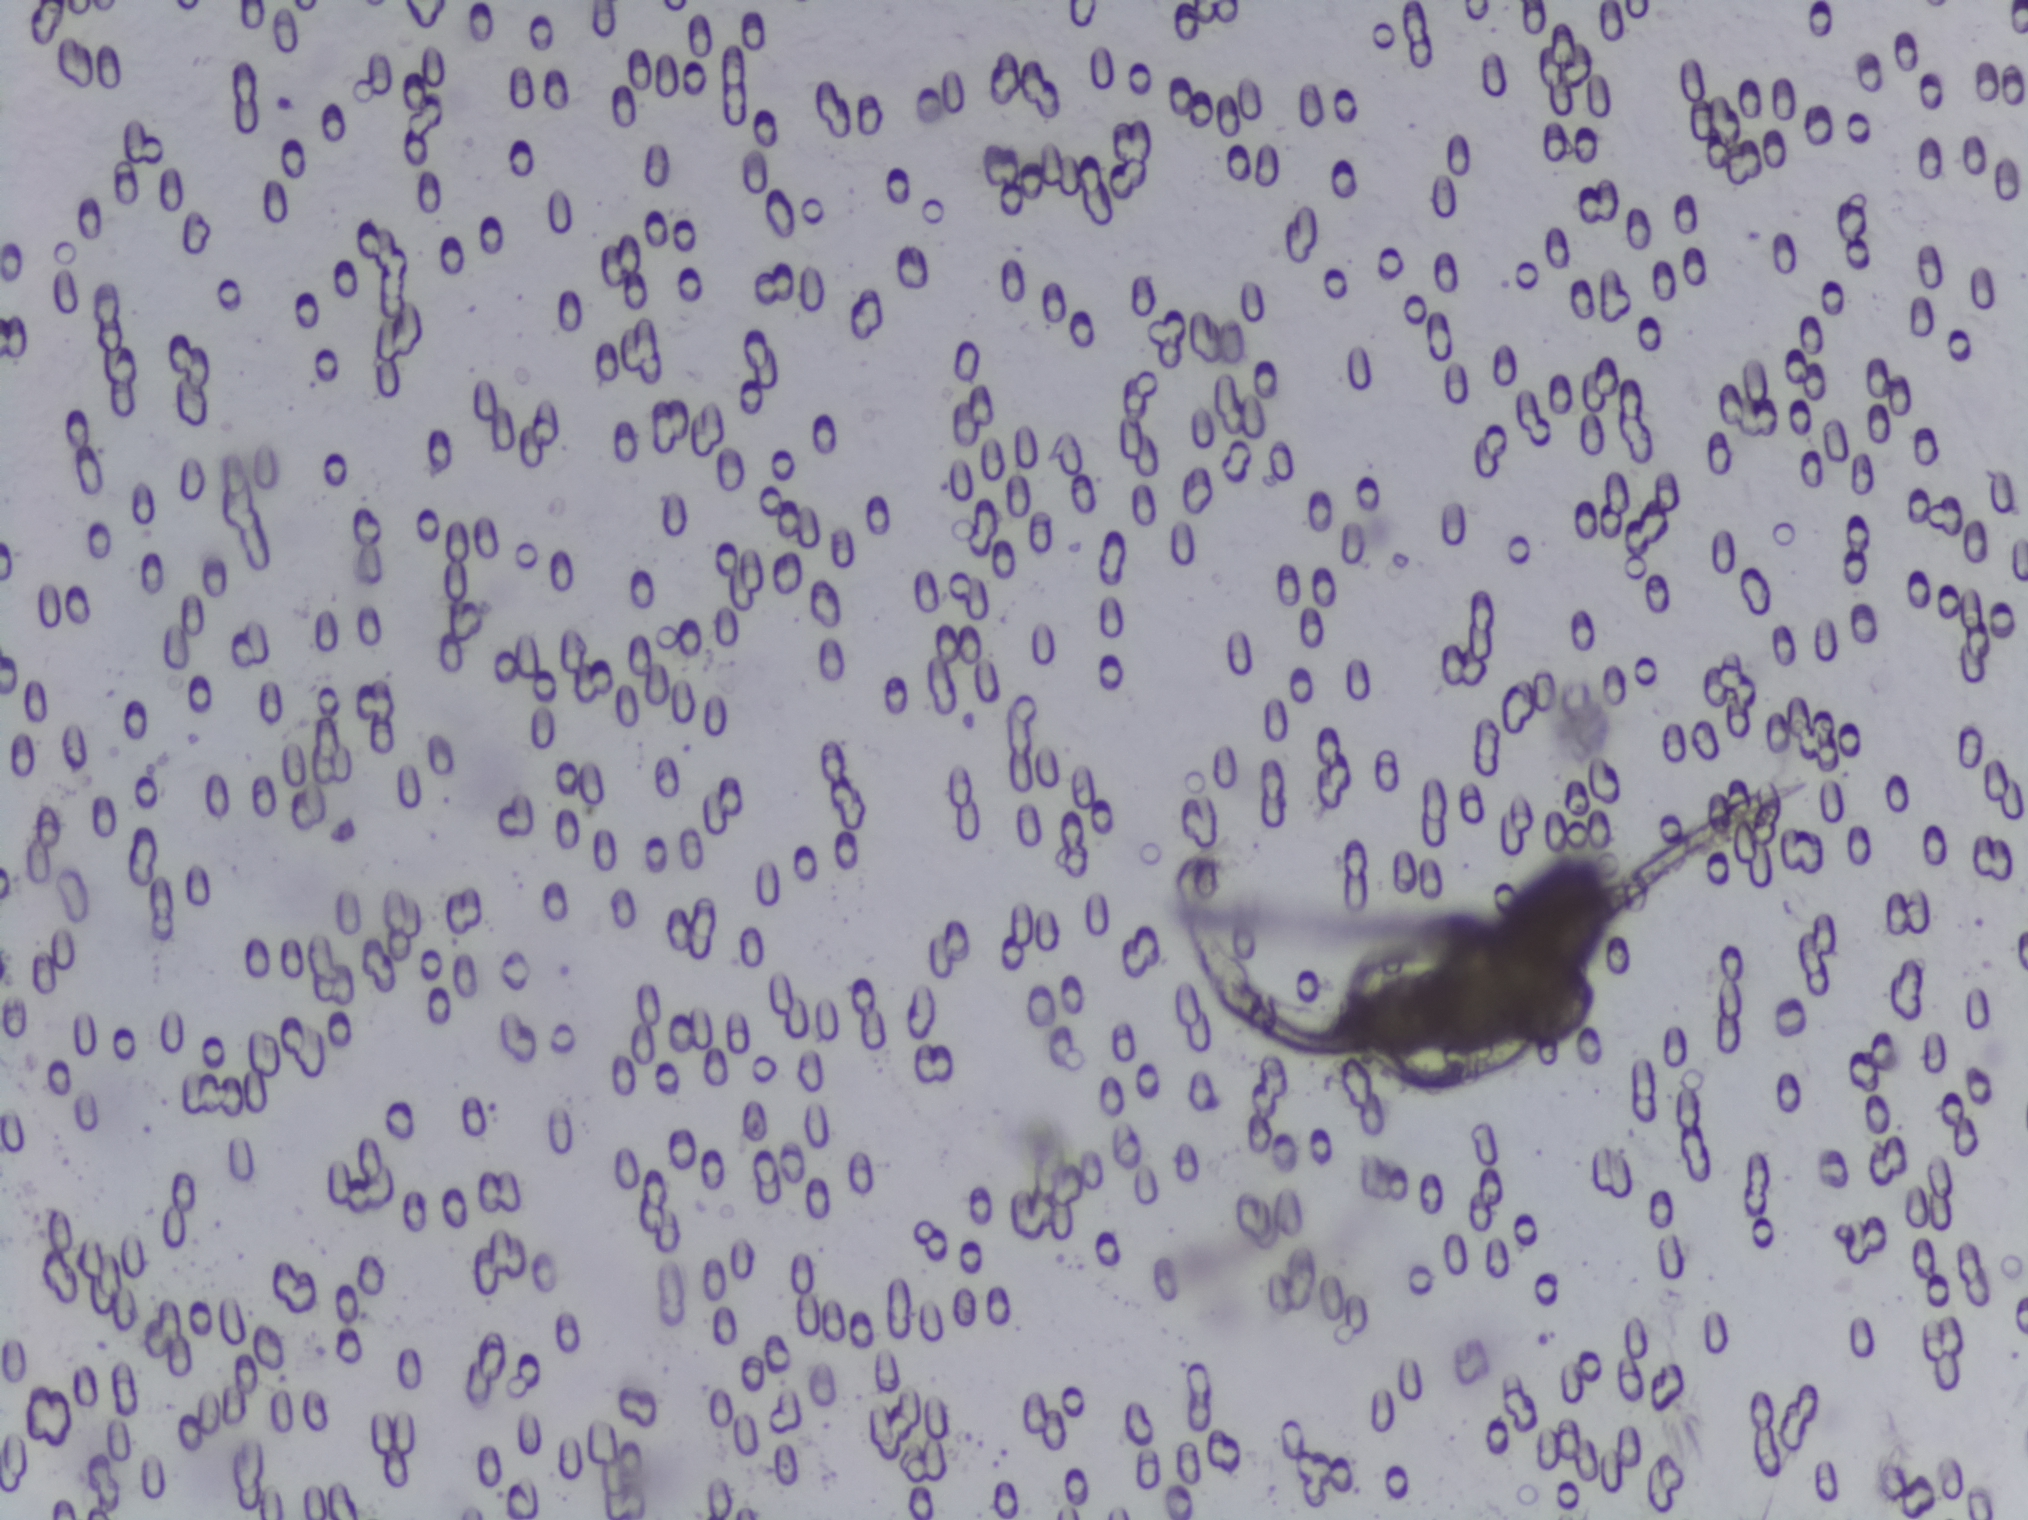
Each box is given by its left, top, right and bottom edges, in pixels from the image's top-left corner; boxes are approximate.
No Schistosoma egg is outlined in this image's expert annotation.
Photomicrograph of a urine filtration membrane, 4× objective. The image covers about 1.5 × 1.1 mm of the membrane.